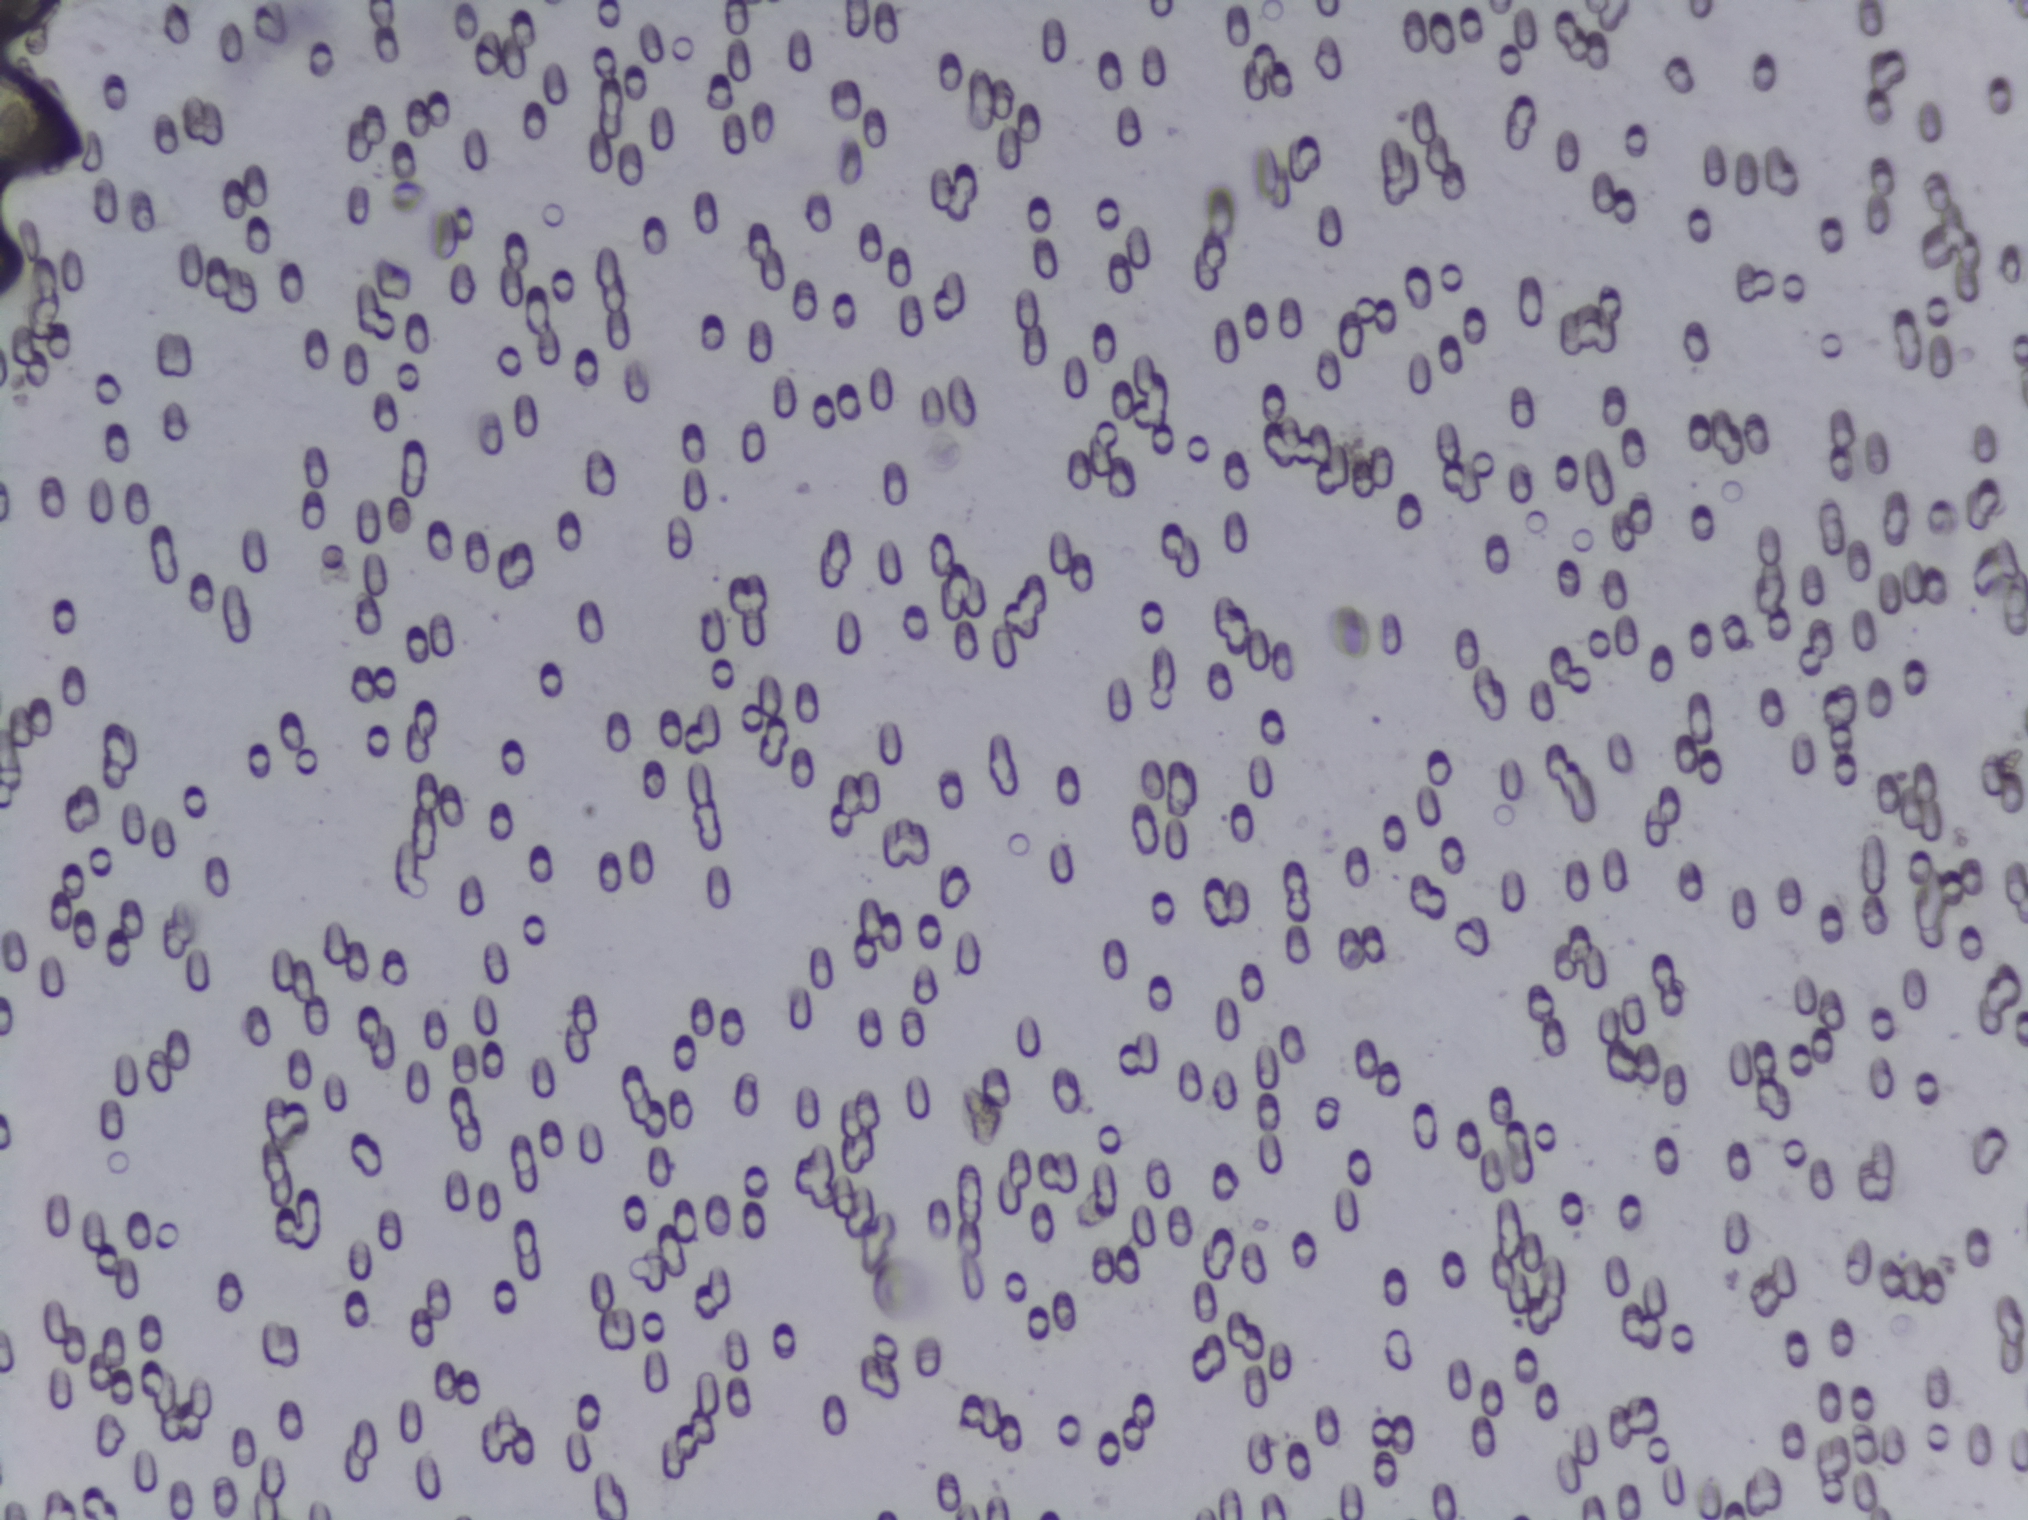
One field of view of a urine filter membrane, 4× objective, 2028 × 1520 pixels.
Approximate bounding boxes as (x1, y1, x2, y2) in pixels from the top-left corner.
Areas outlined as Schistosoma eggs:
1. (0, 67, 85, 168) (reaching the left edge of the frame)
An outlined area can hold more than one egg. A marked egg may occasionally be S. mansoni rather than S. haematobium.